One field of view of a urine filter membrane, 4× objective, 2028 × 1520 pixels.
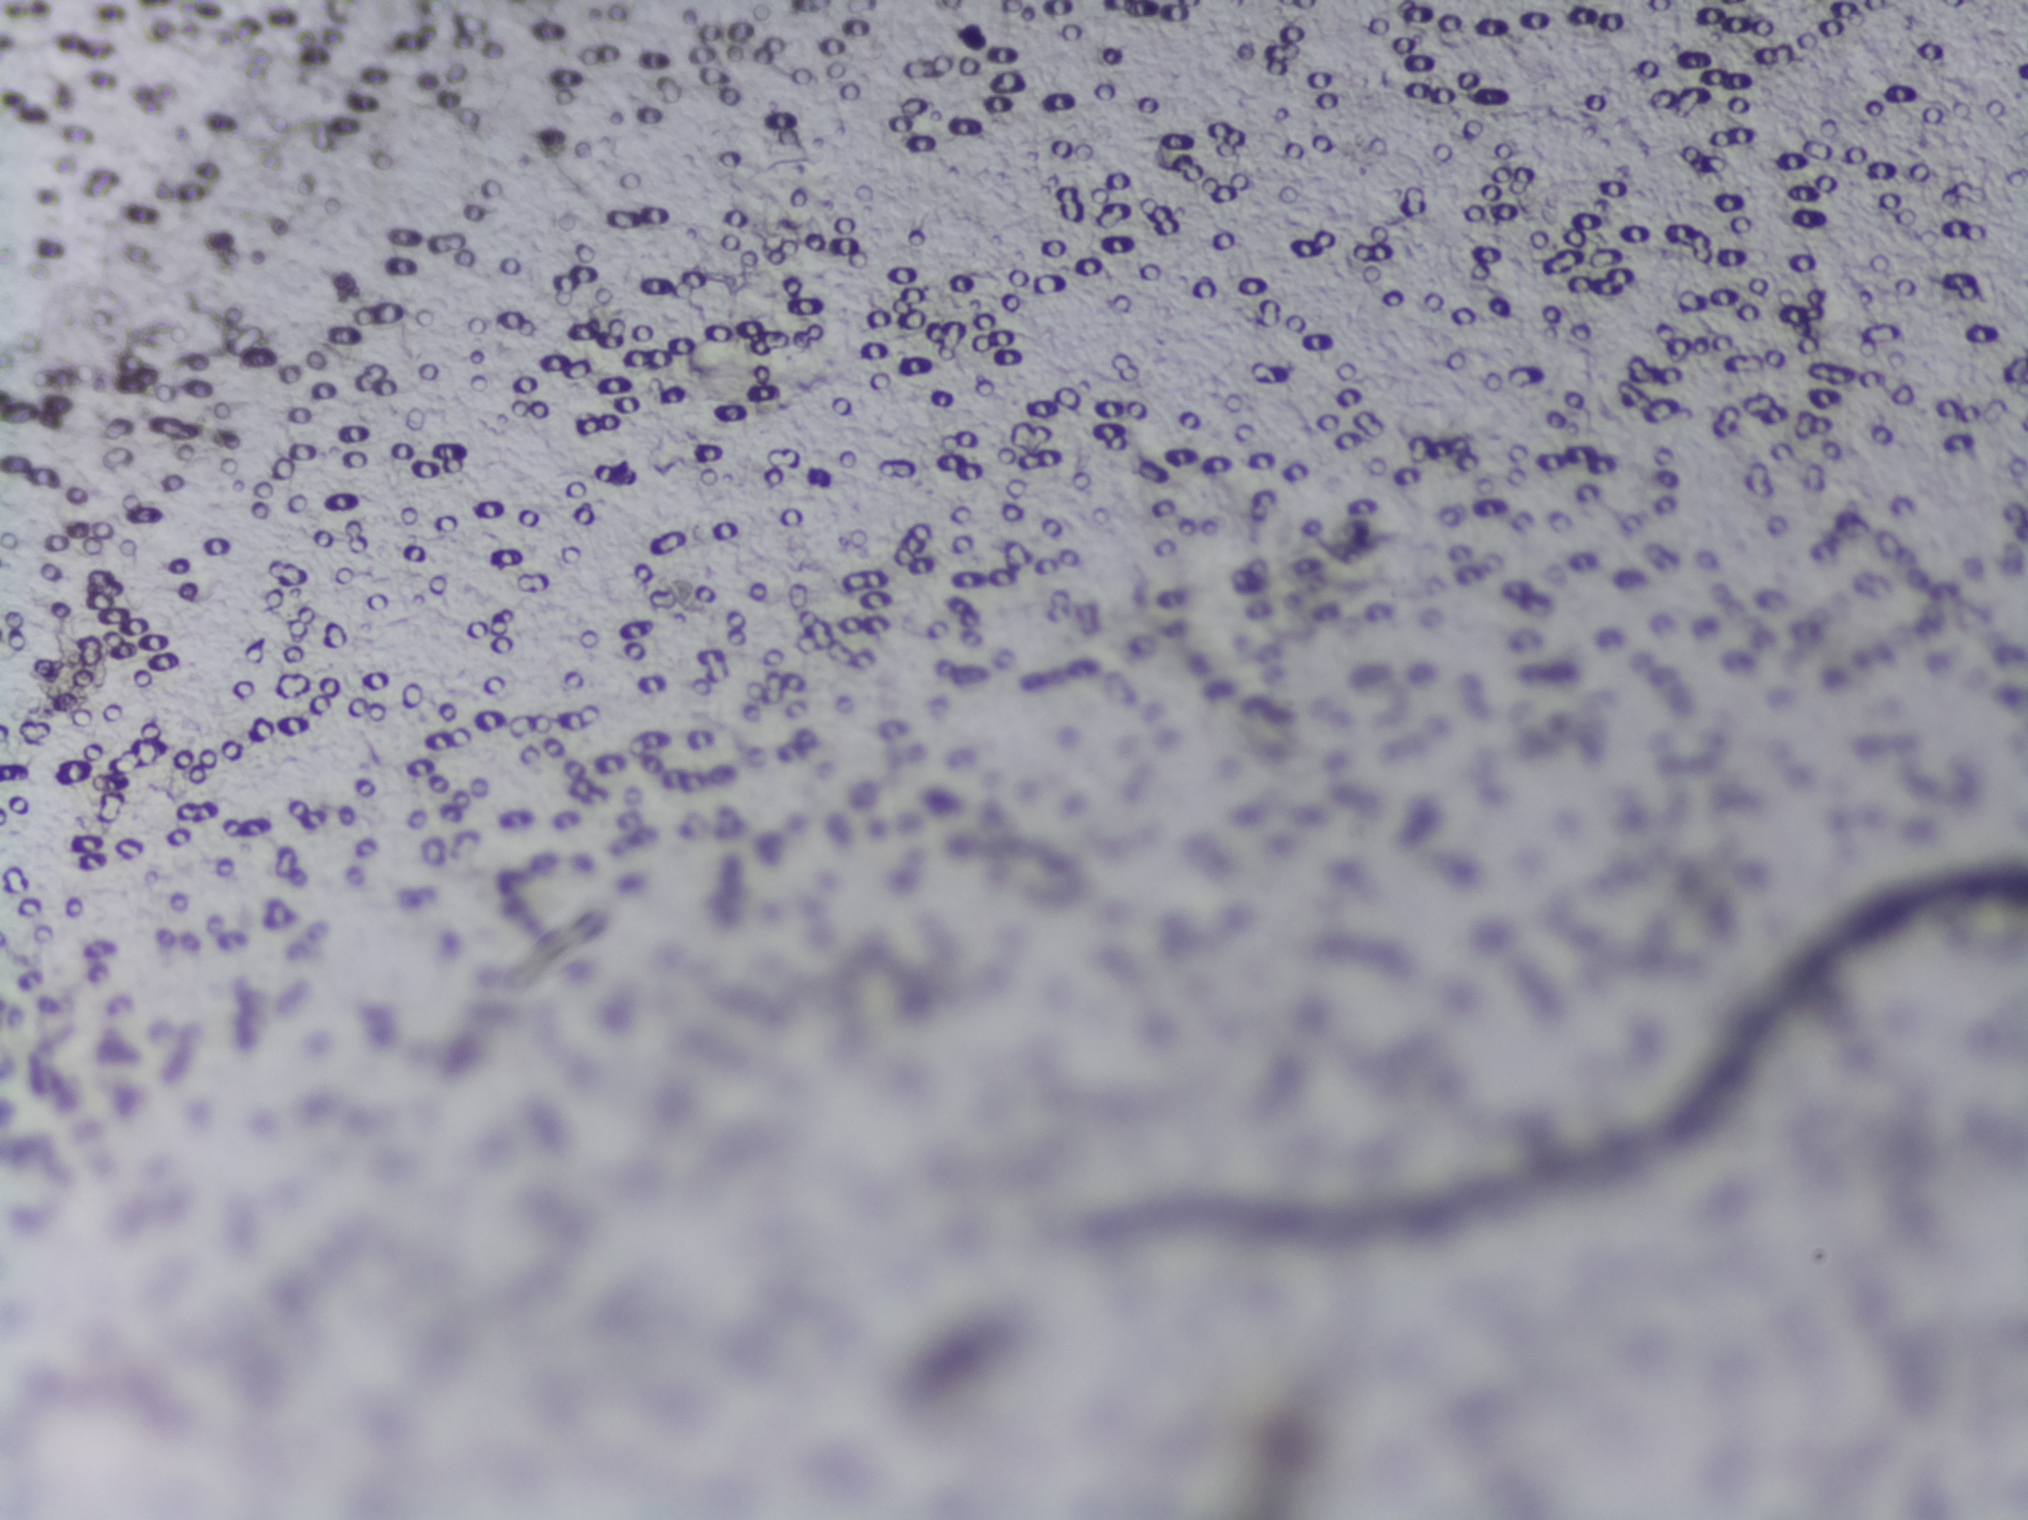
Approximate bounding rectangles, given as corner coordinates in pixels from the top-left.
No area of this image was outlined as a Schistosoma egg.